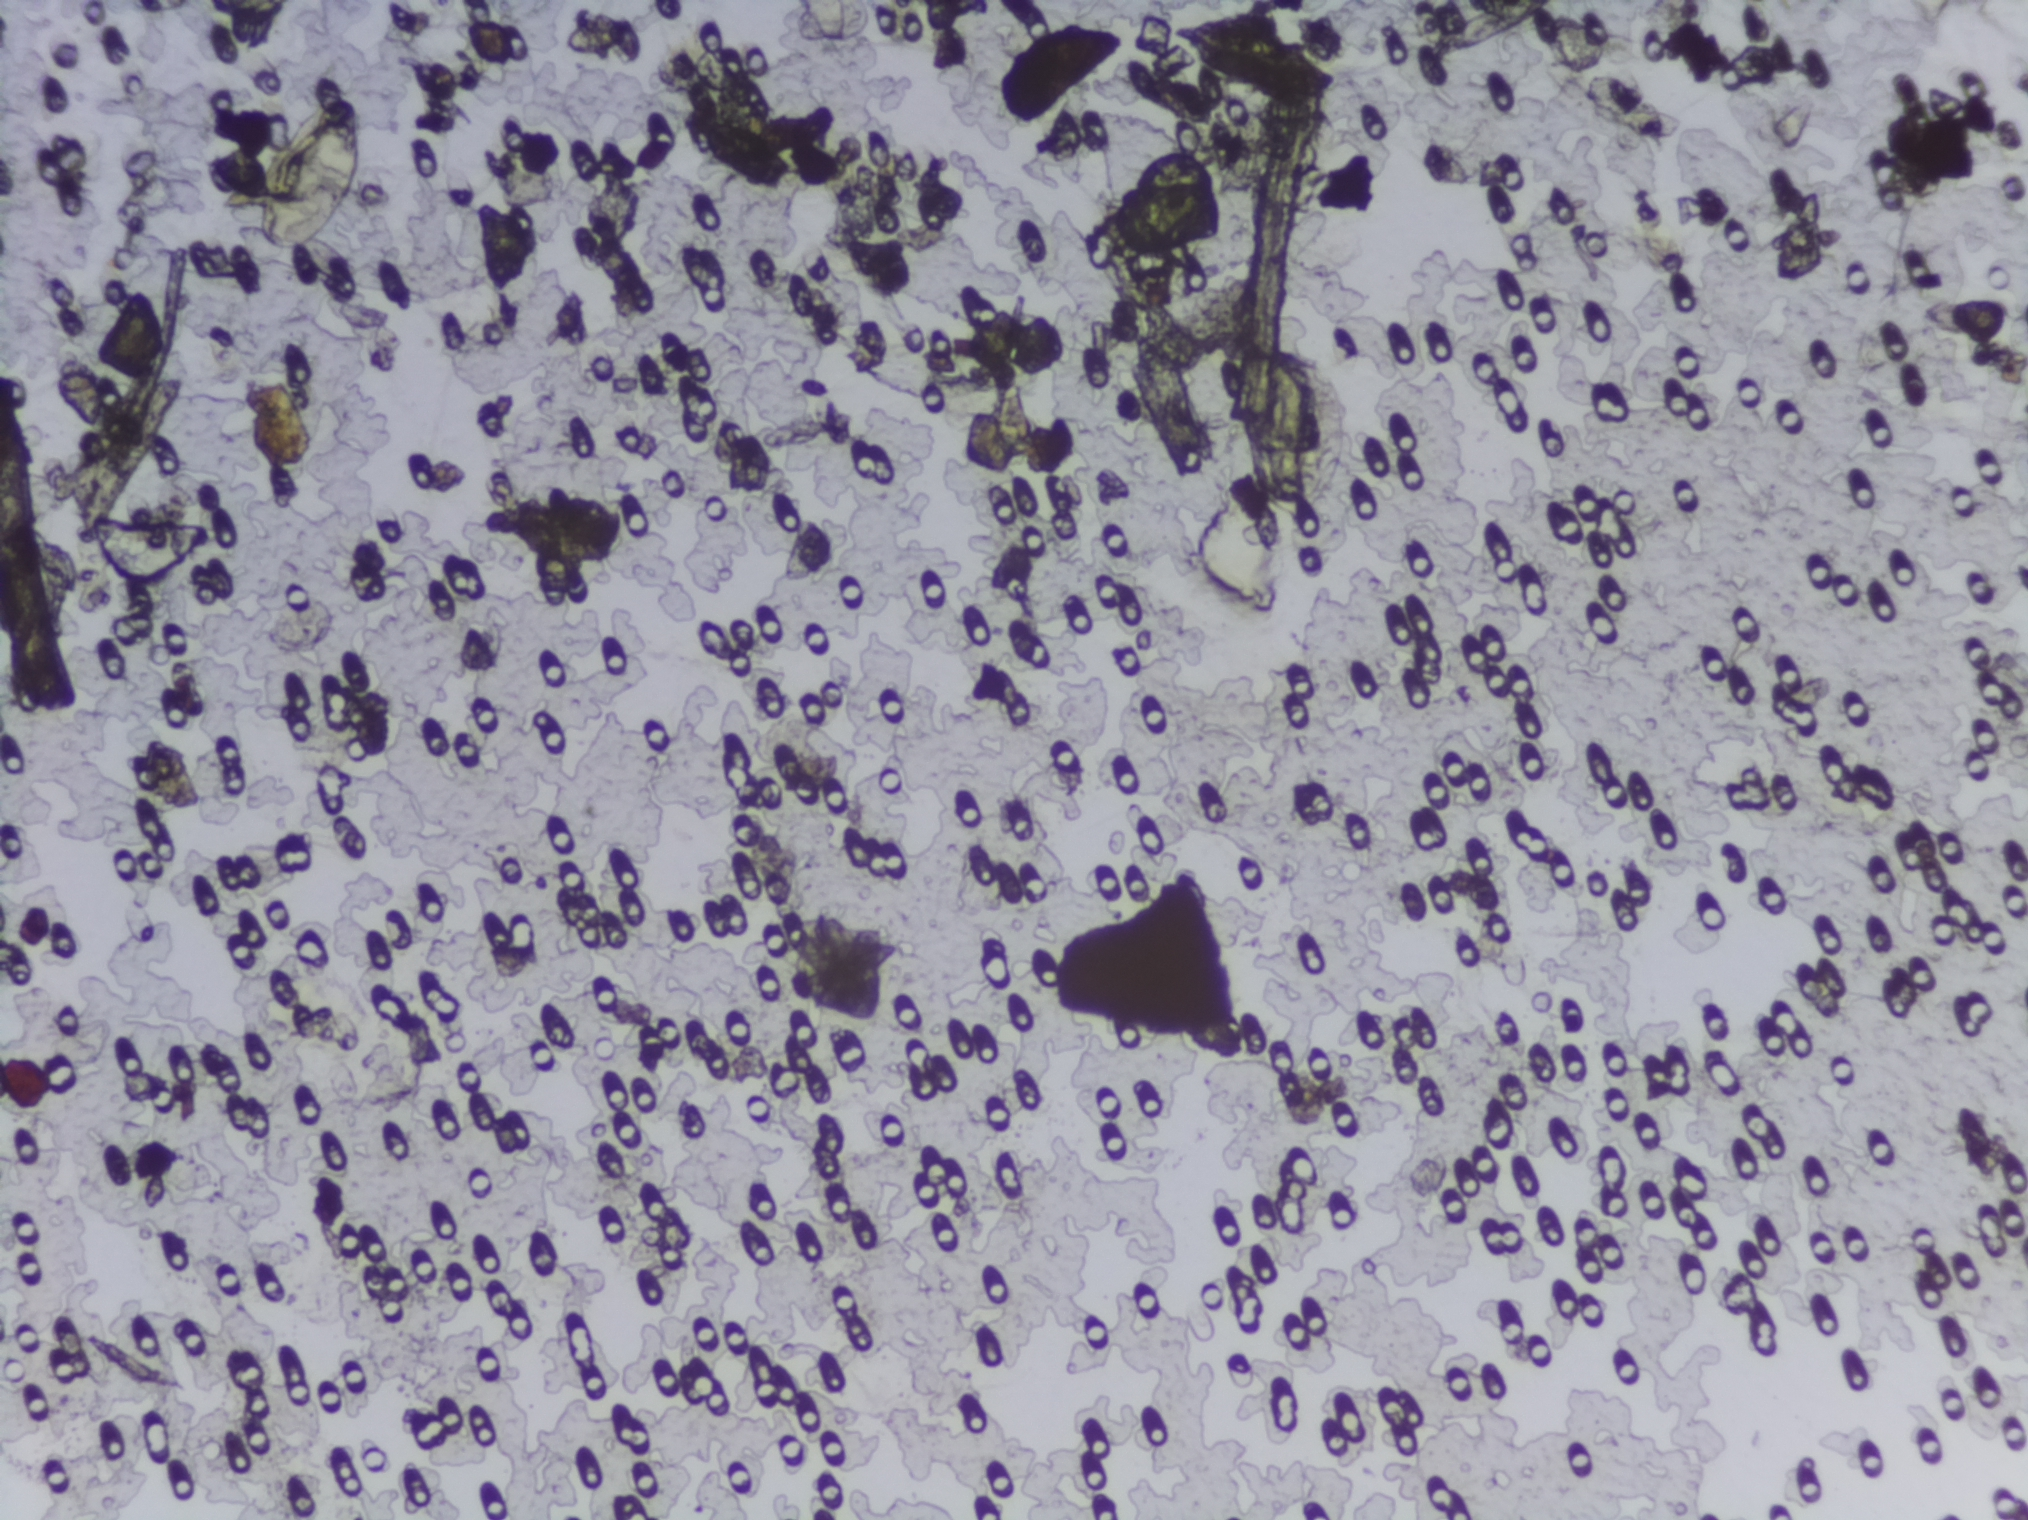
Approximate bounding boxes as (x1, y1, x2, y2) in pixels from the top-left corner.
Areas outlined as Schistosoma eggs: (220, 91, 363, 255). An outlined area can hold more than one egg.
Microscope photograph (4× objective) of a membrane that a urine sample was filtered through.